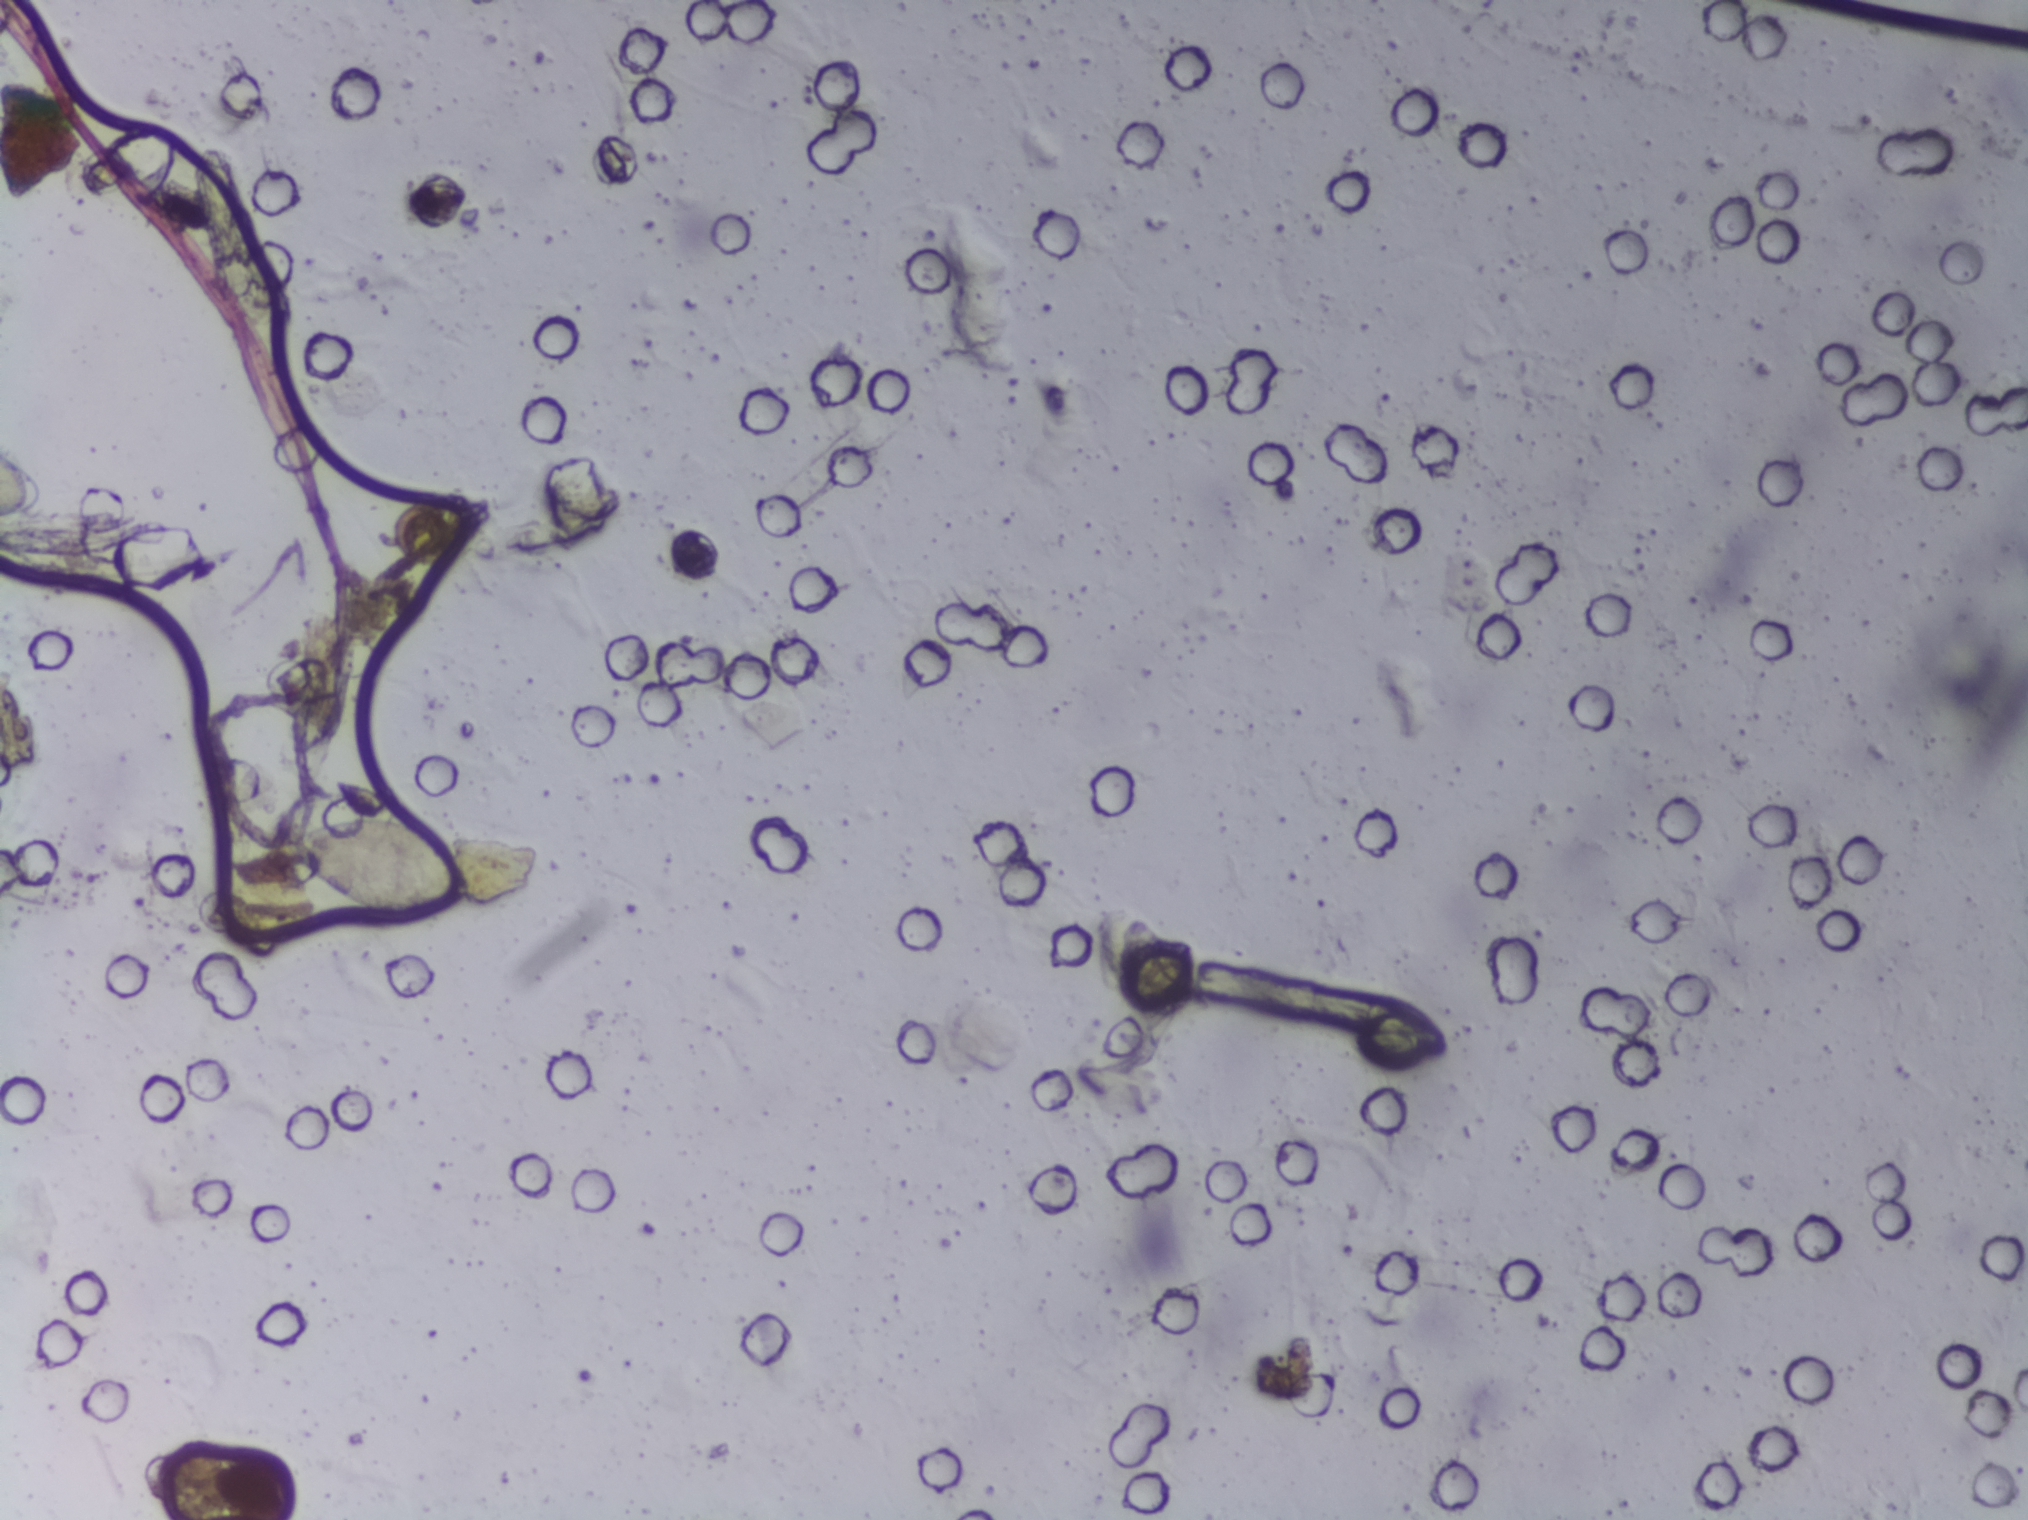
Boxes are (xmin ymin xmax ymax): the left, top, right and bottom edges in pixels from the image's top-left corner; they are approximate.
Schistosoma eggs are outlined in one area of this image: (xmin=276 ymin=813 xmax=471 ymax=916). Eggs that touch can end up inside the same outlined area. A marked egg may occasionally be S. mansoni rather than S. haematobium.
One field of view of a urine filter membrane, 4× objective, 2028 × 1520 pixels.